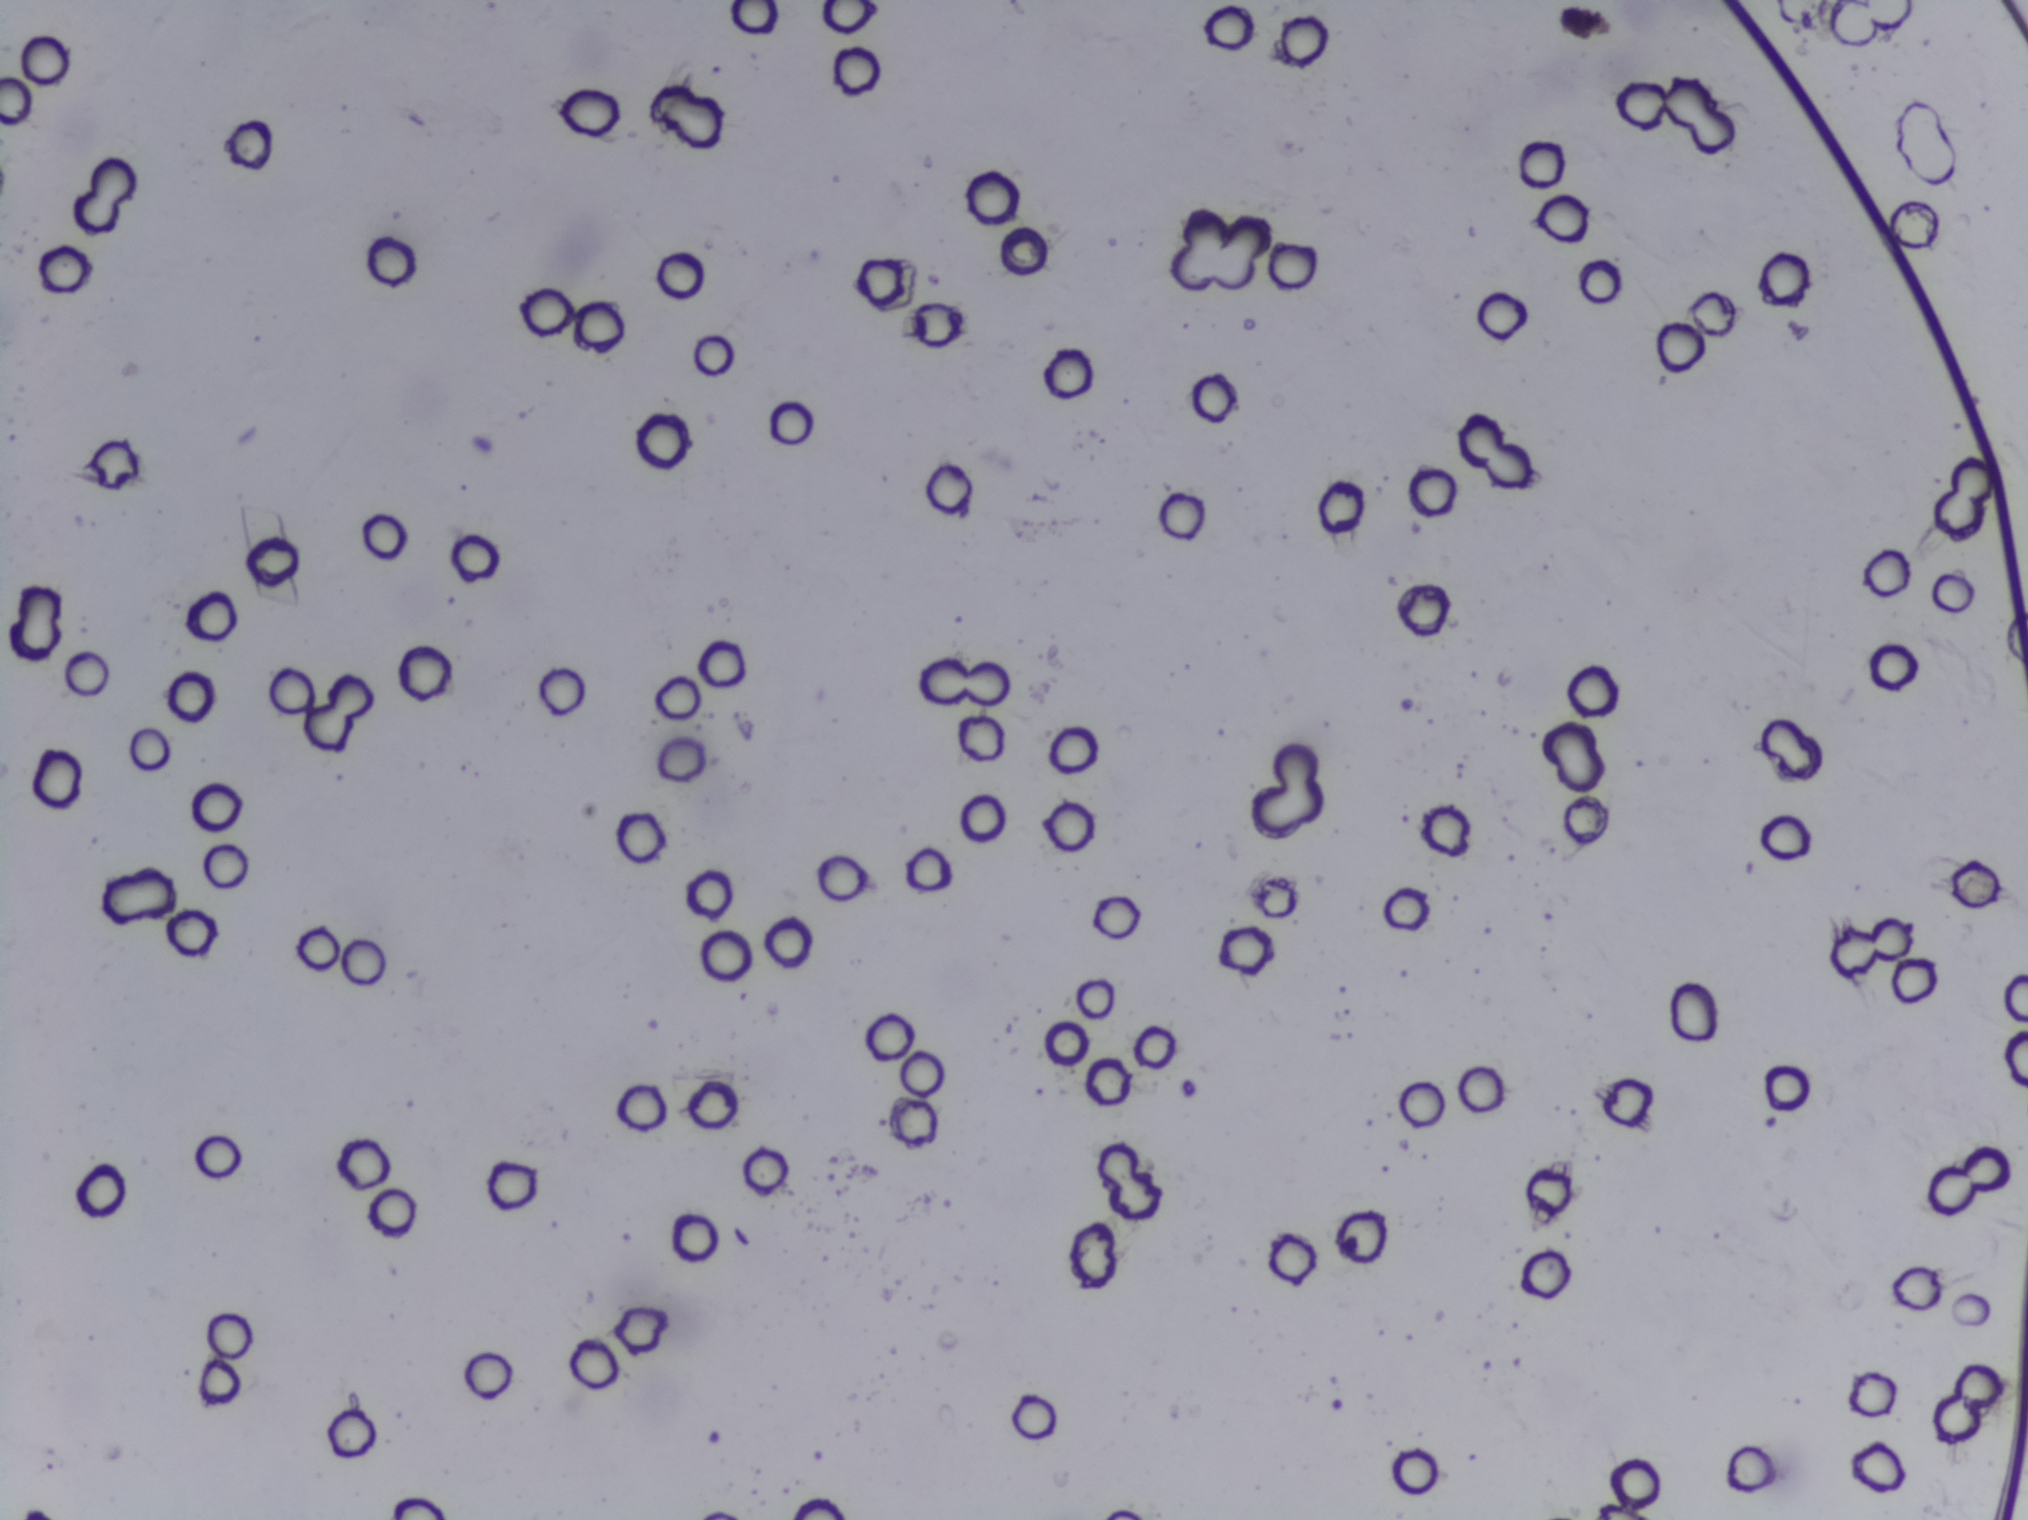
Microscope photograph (4× objective) of a membrane that a urine sample was filtered through.
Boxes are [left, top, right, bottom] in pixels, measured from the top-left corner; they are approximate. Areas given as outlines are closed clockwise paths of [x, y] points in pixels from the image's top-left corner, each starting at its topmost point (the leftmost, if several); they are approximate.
No Schistosoma egg is outlined in this image's expert annotation.